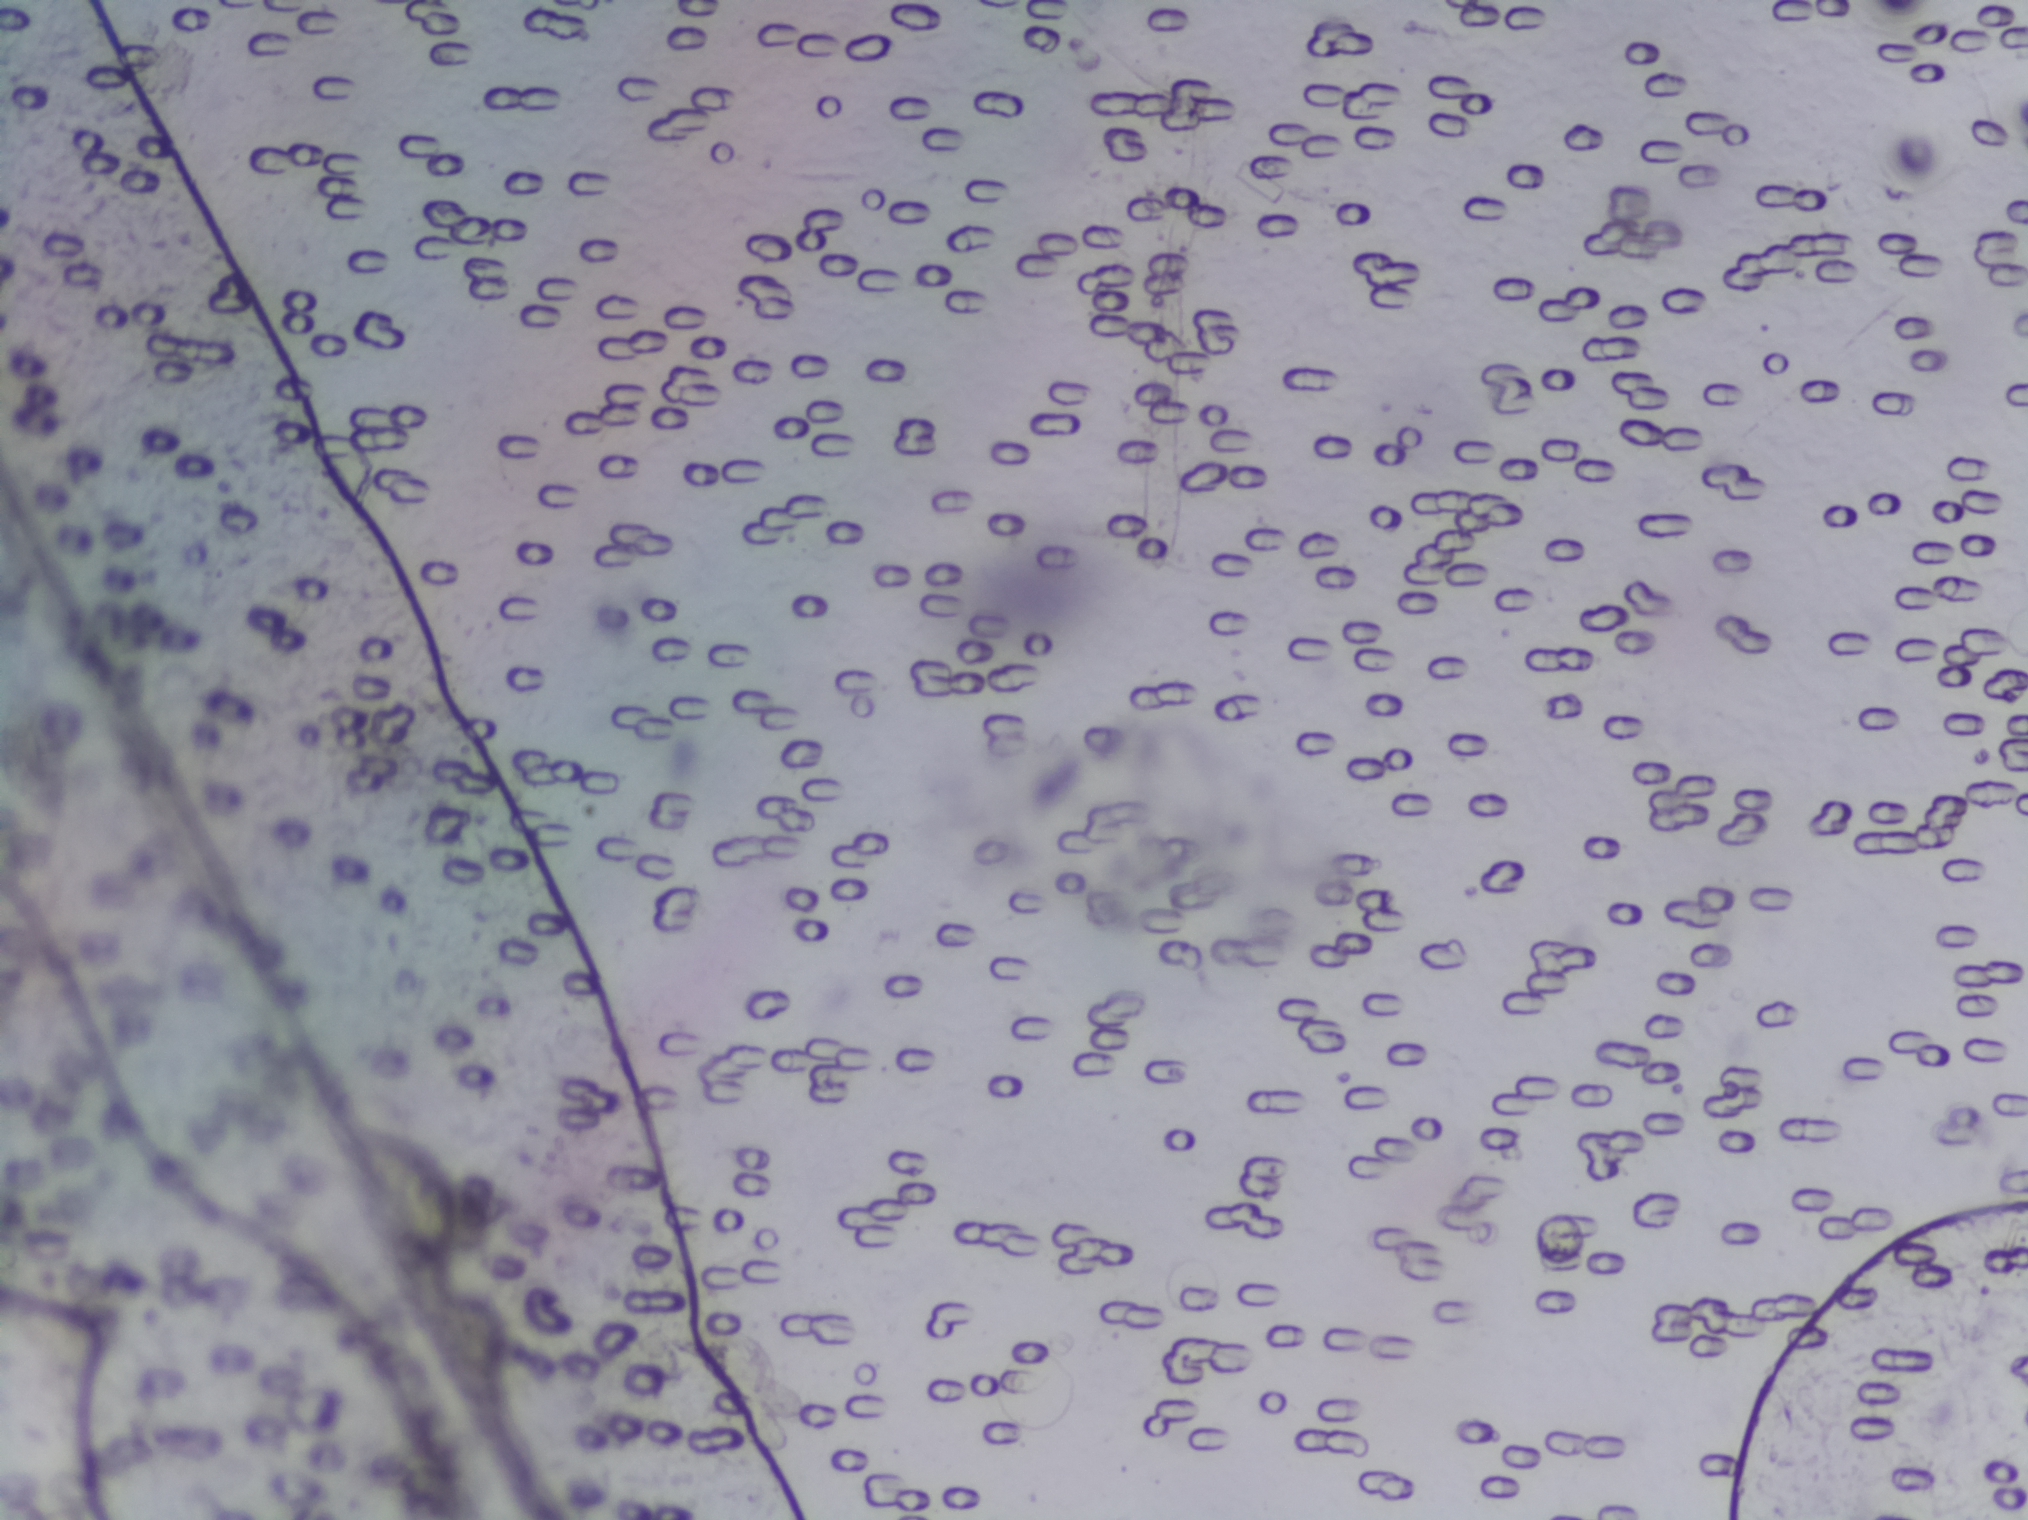
Microscope photograph (4× objective) of a membrane that a urine sample was filtered through.
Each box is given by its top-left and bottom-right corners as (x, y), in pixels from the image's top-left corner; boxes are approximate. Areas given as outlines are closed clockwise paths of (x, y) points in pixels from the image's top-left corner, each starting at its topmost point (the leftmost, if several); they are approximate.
The expert annotation marks no Schistosoma egg in this field of view.